Photograph from an automated digital microscope: urine filter membrane, 4× objective.
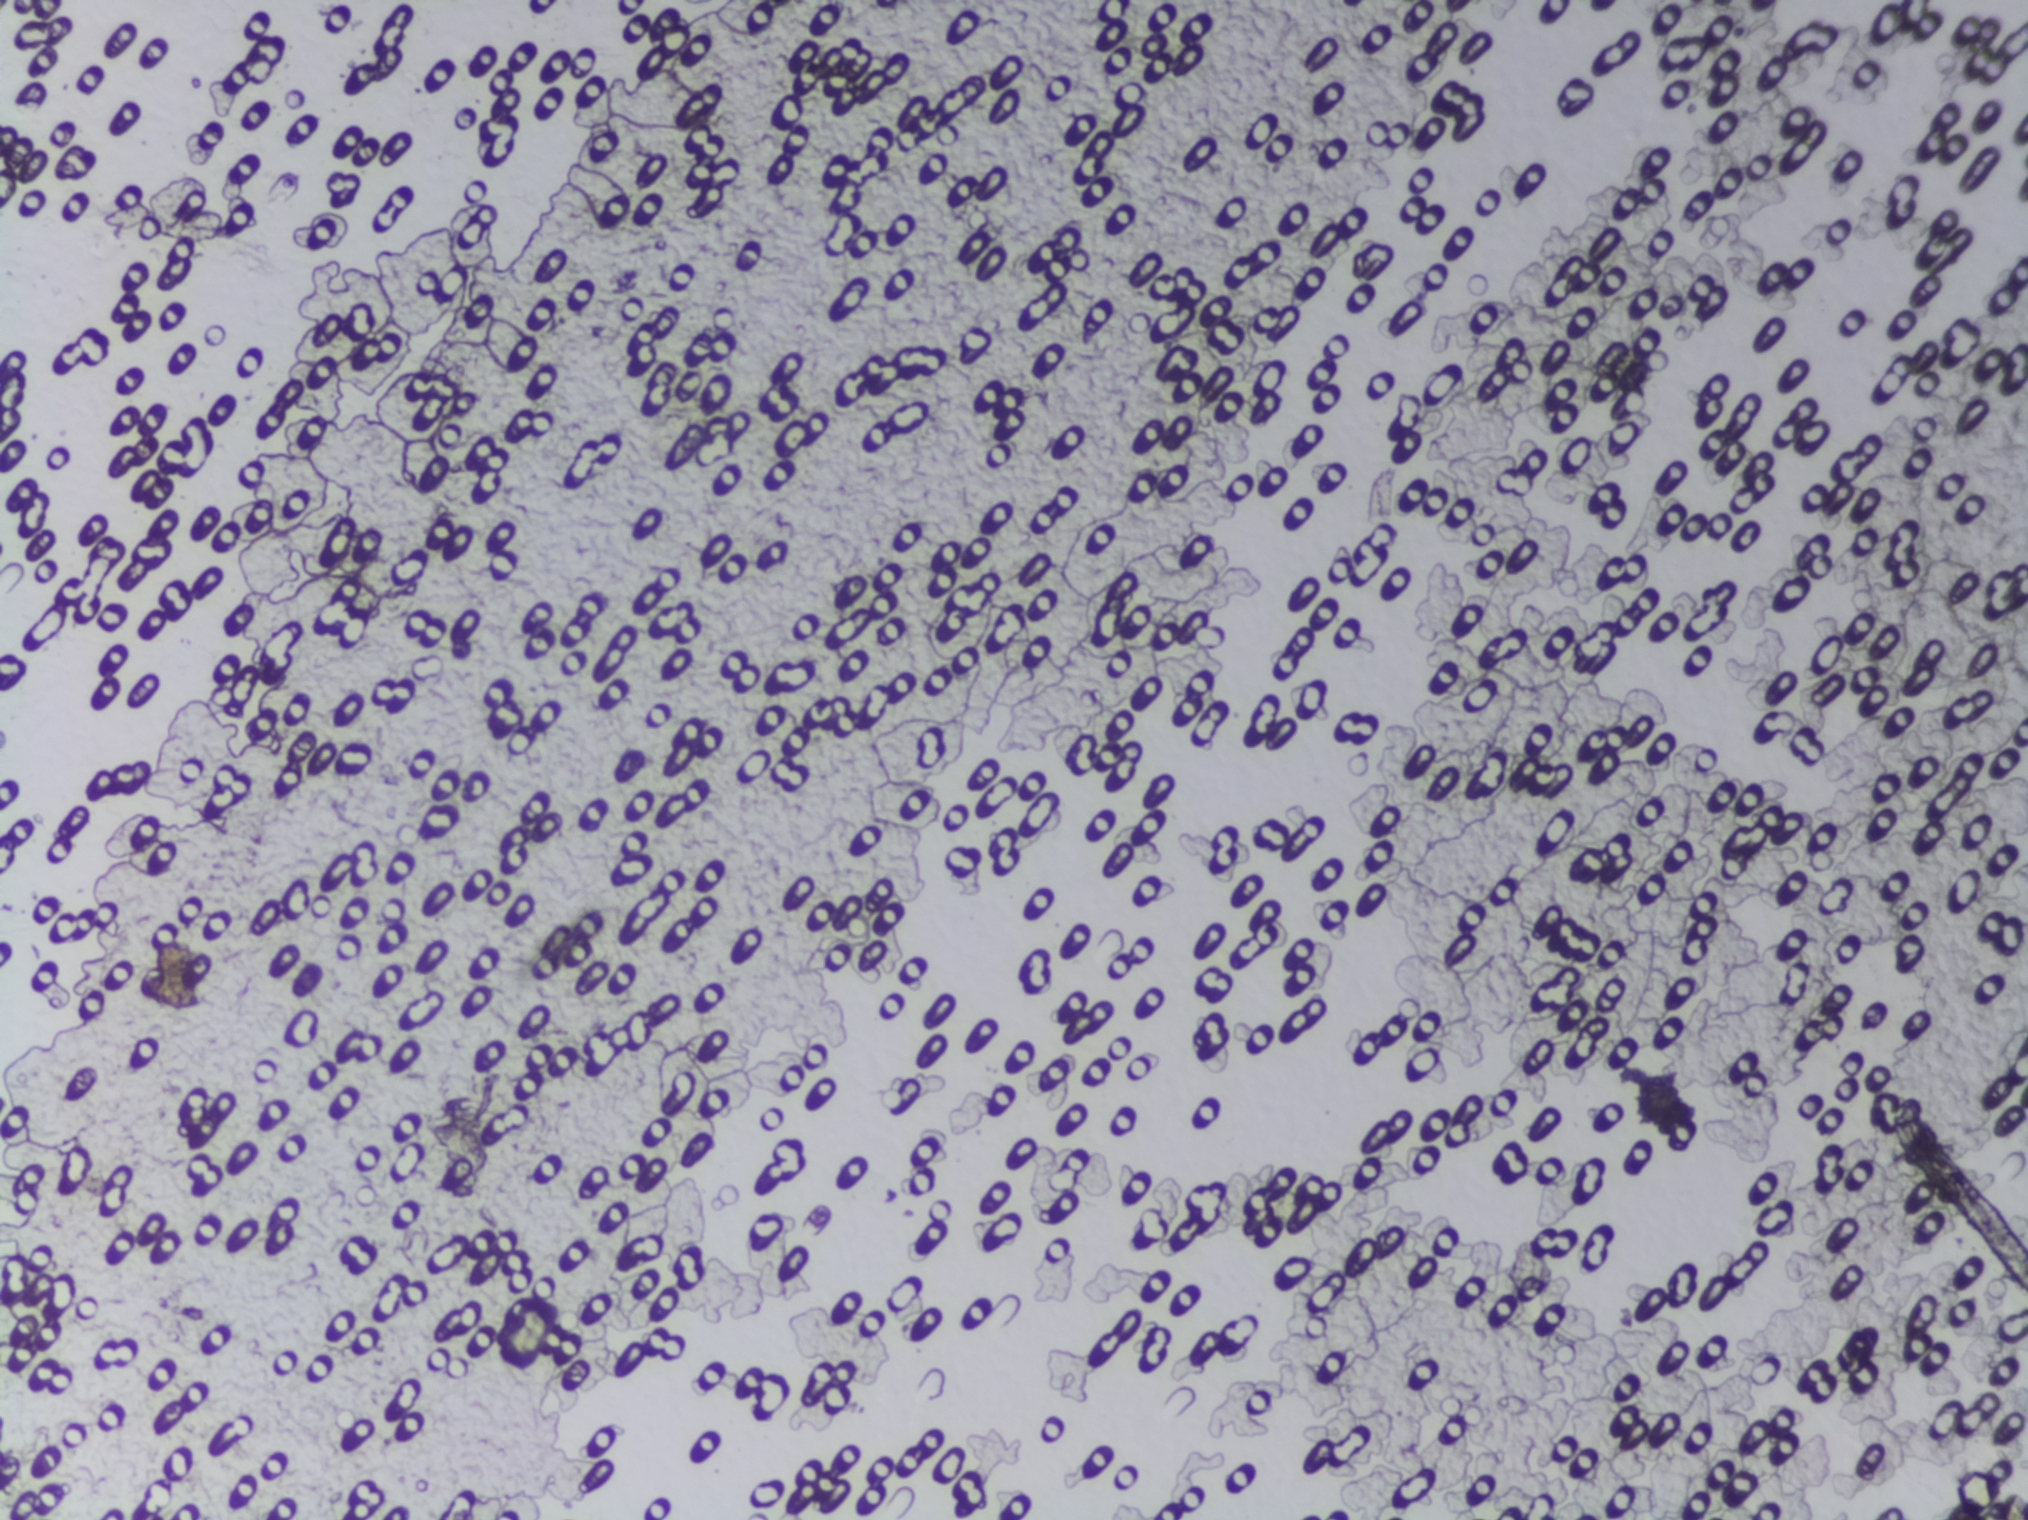
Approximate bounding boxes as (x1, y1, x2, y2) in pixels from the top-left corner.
Schistosoma eggs: none outlined.